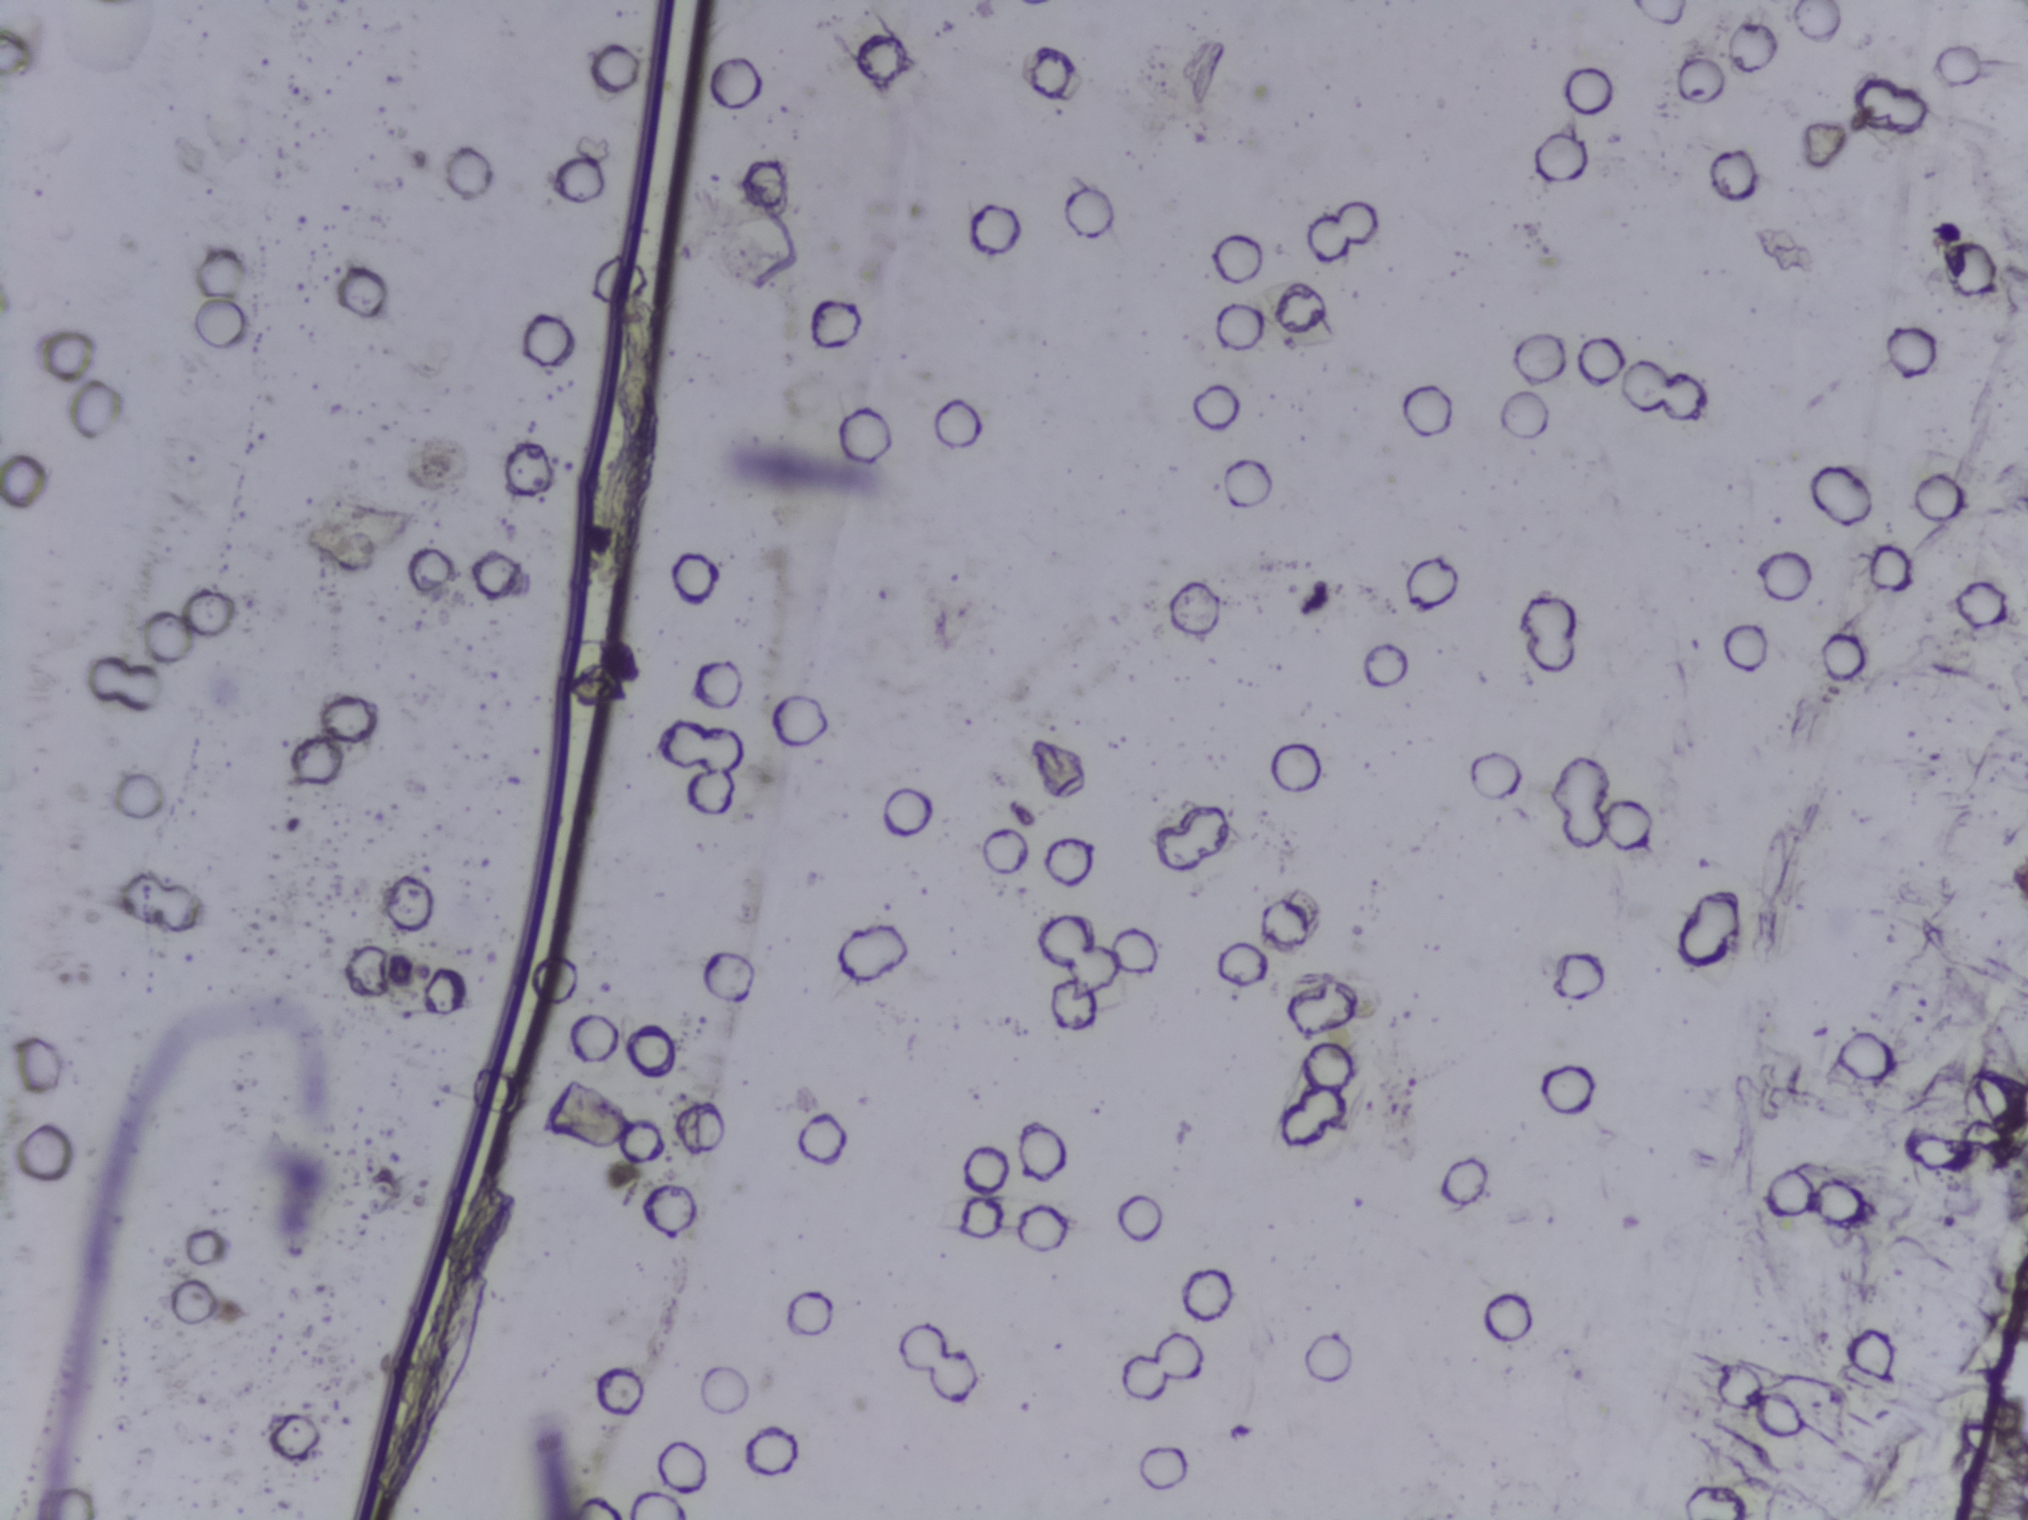
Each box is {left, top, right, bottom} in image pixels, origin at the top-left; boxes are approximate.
No area of this image was outlined as a Schistosoma egg.
Urine filter membrane photographed through a 4× microscope objective.